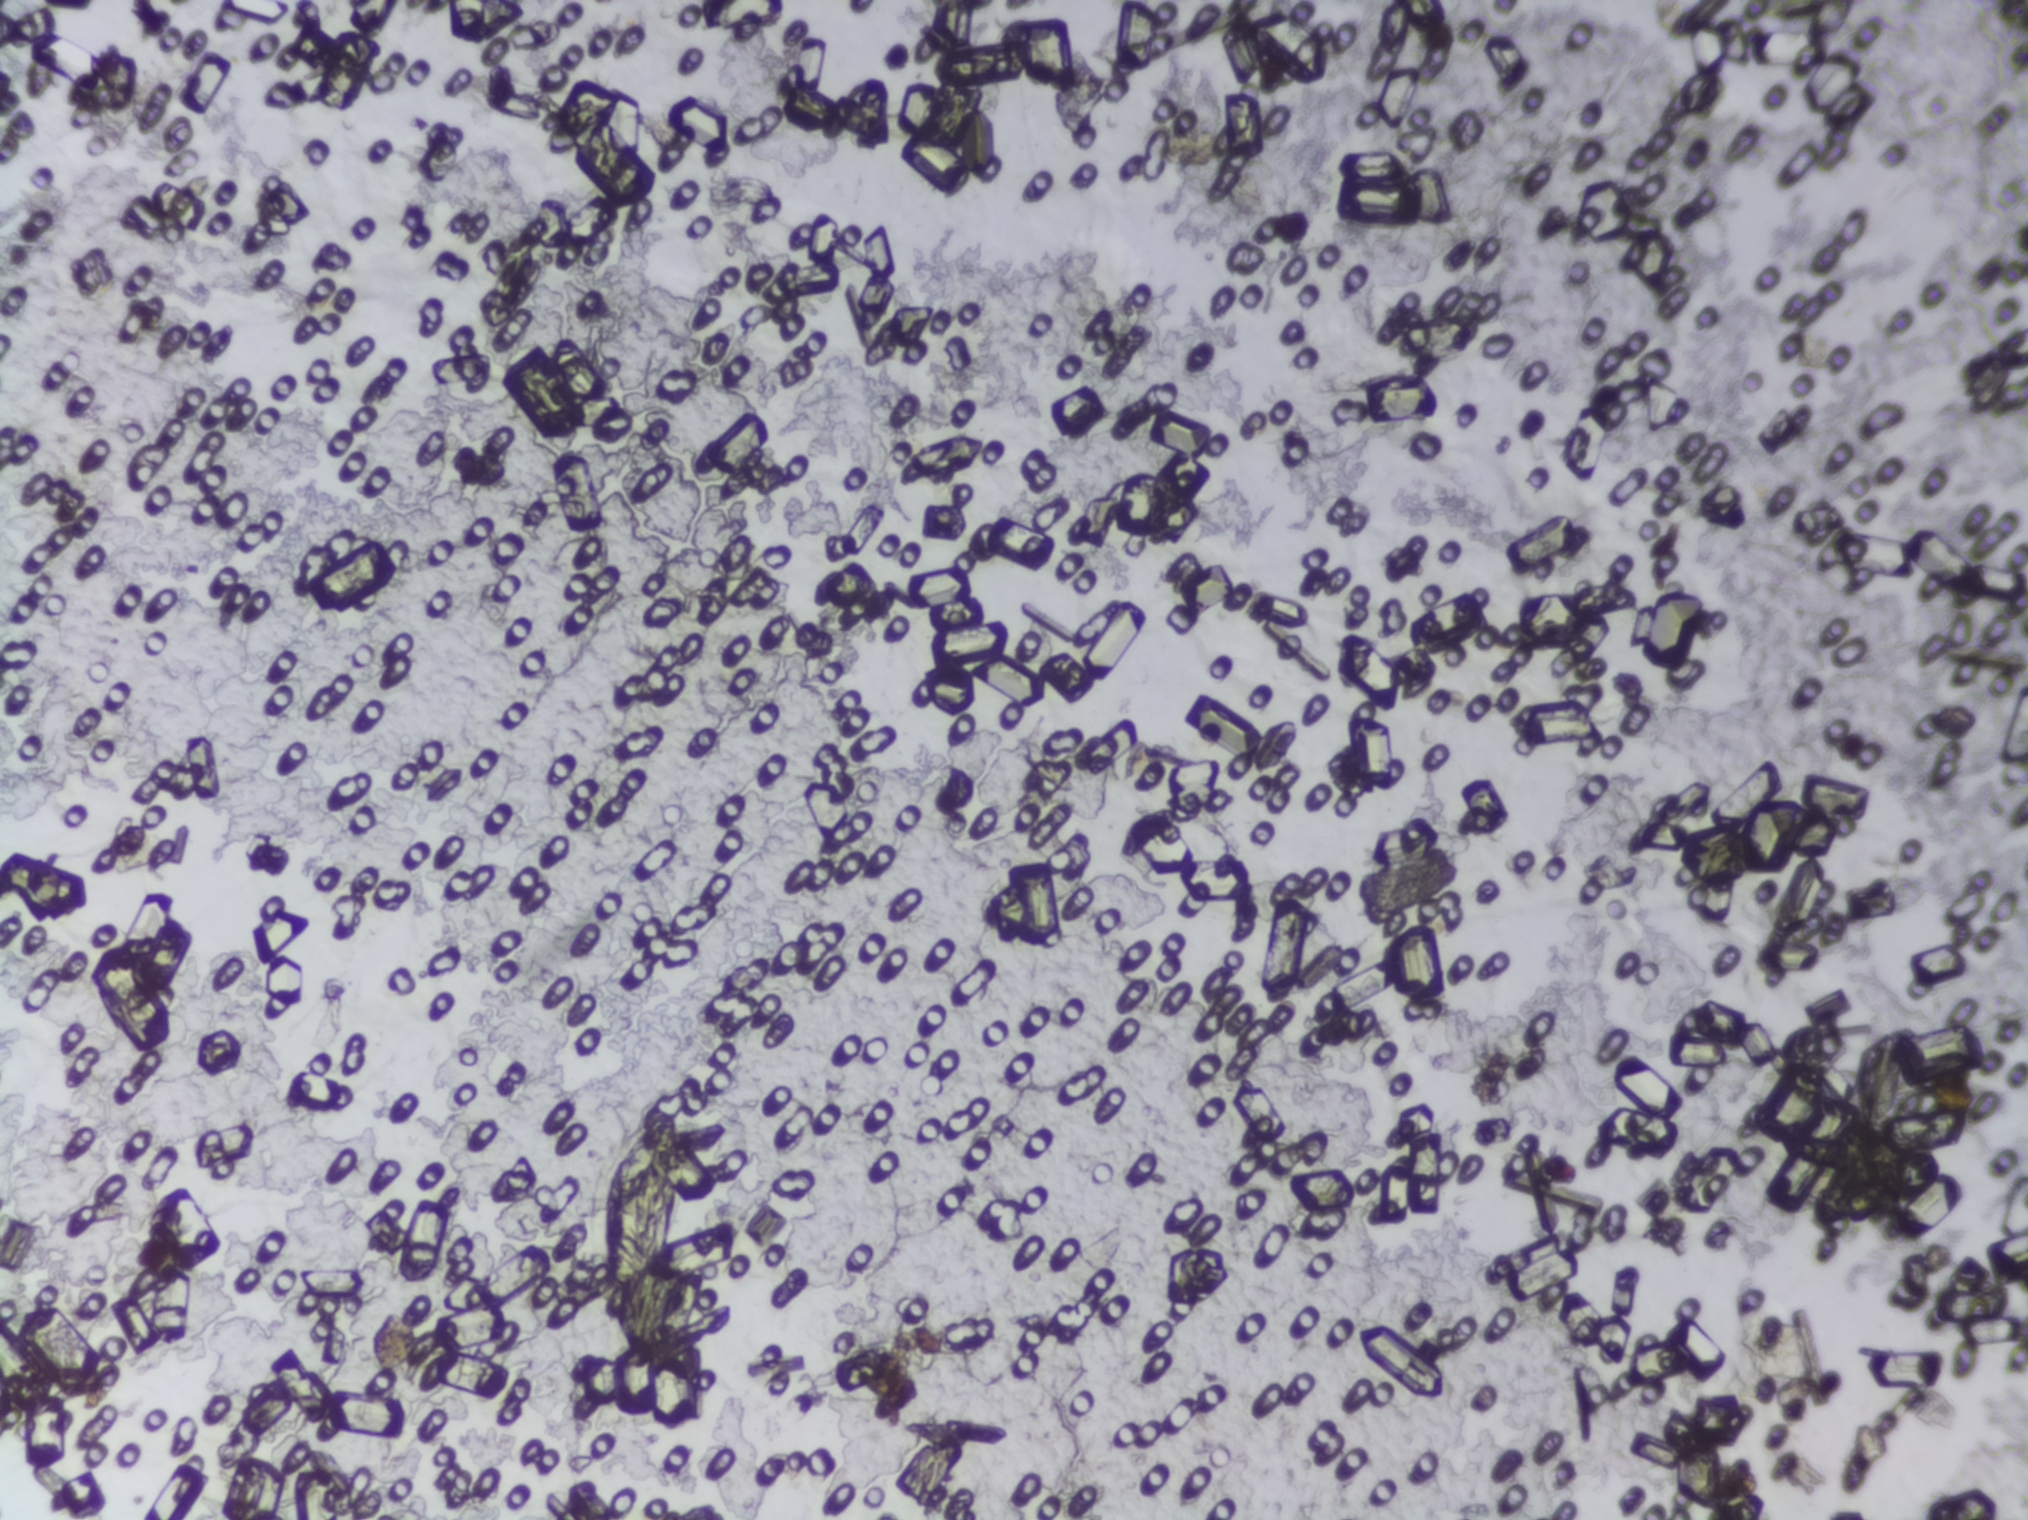
Urine filter membrane photographed through a 4× microscope objective. The image covers about 1.5 × 1.1 mm of the membrane.
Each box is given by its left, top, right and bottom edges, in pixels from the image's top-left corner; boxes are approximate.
The expert annotation outlines Schistosoma eggs at (left=594, top=1103, right=680, bottom=1287). An outlined area can hold more than one egg.